Urine filter membrane photographed through a 4× microscope objective.
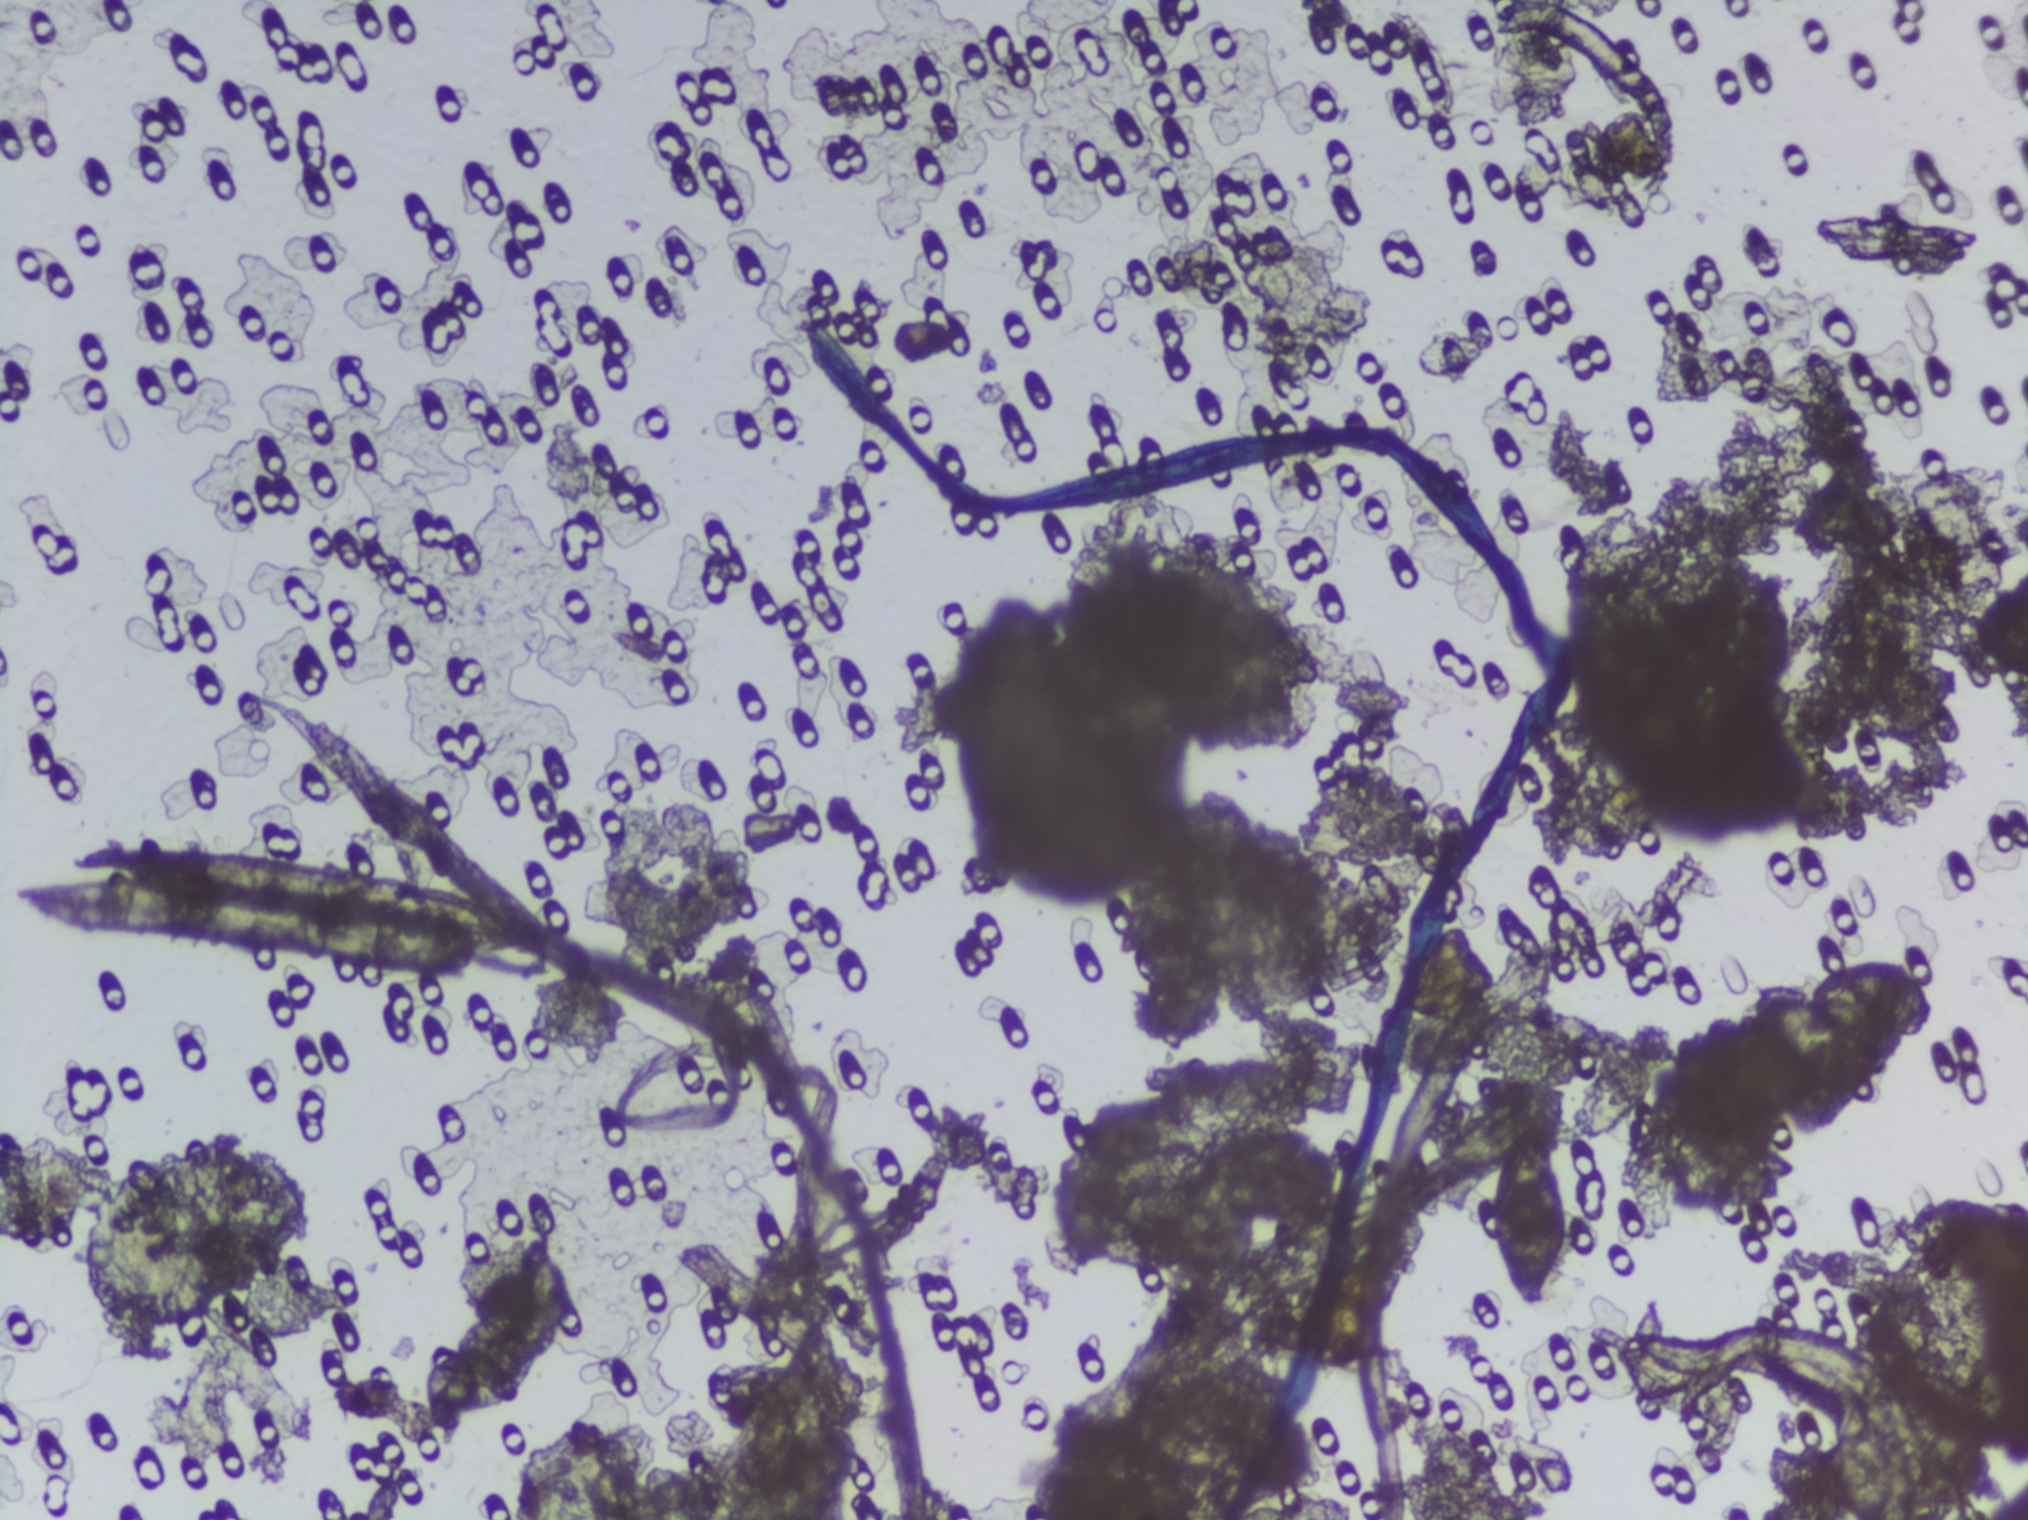
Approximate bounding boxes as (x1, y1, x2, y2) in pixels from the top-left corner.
One area of this image is outlined as Schistosoma eggs: (1486, 1115, 1569, 1305). An outlined area can hold more than one egg.